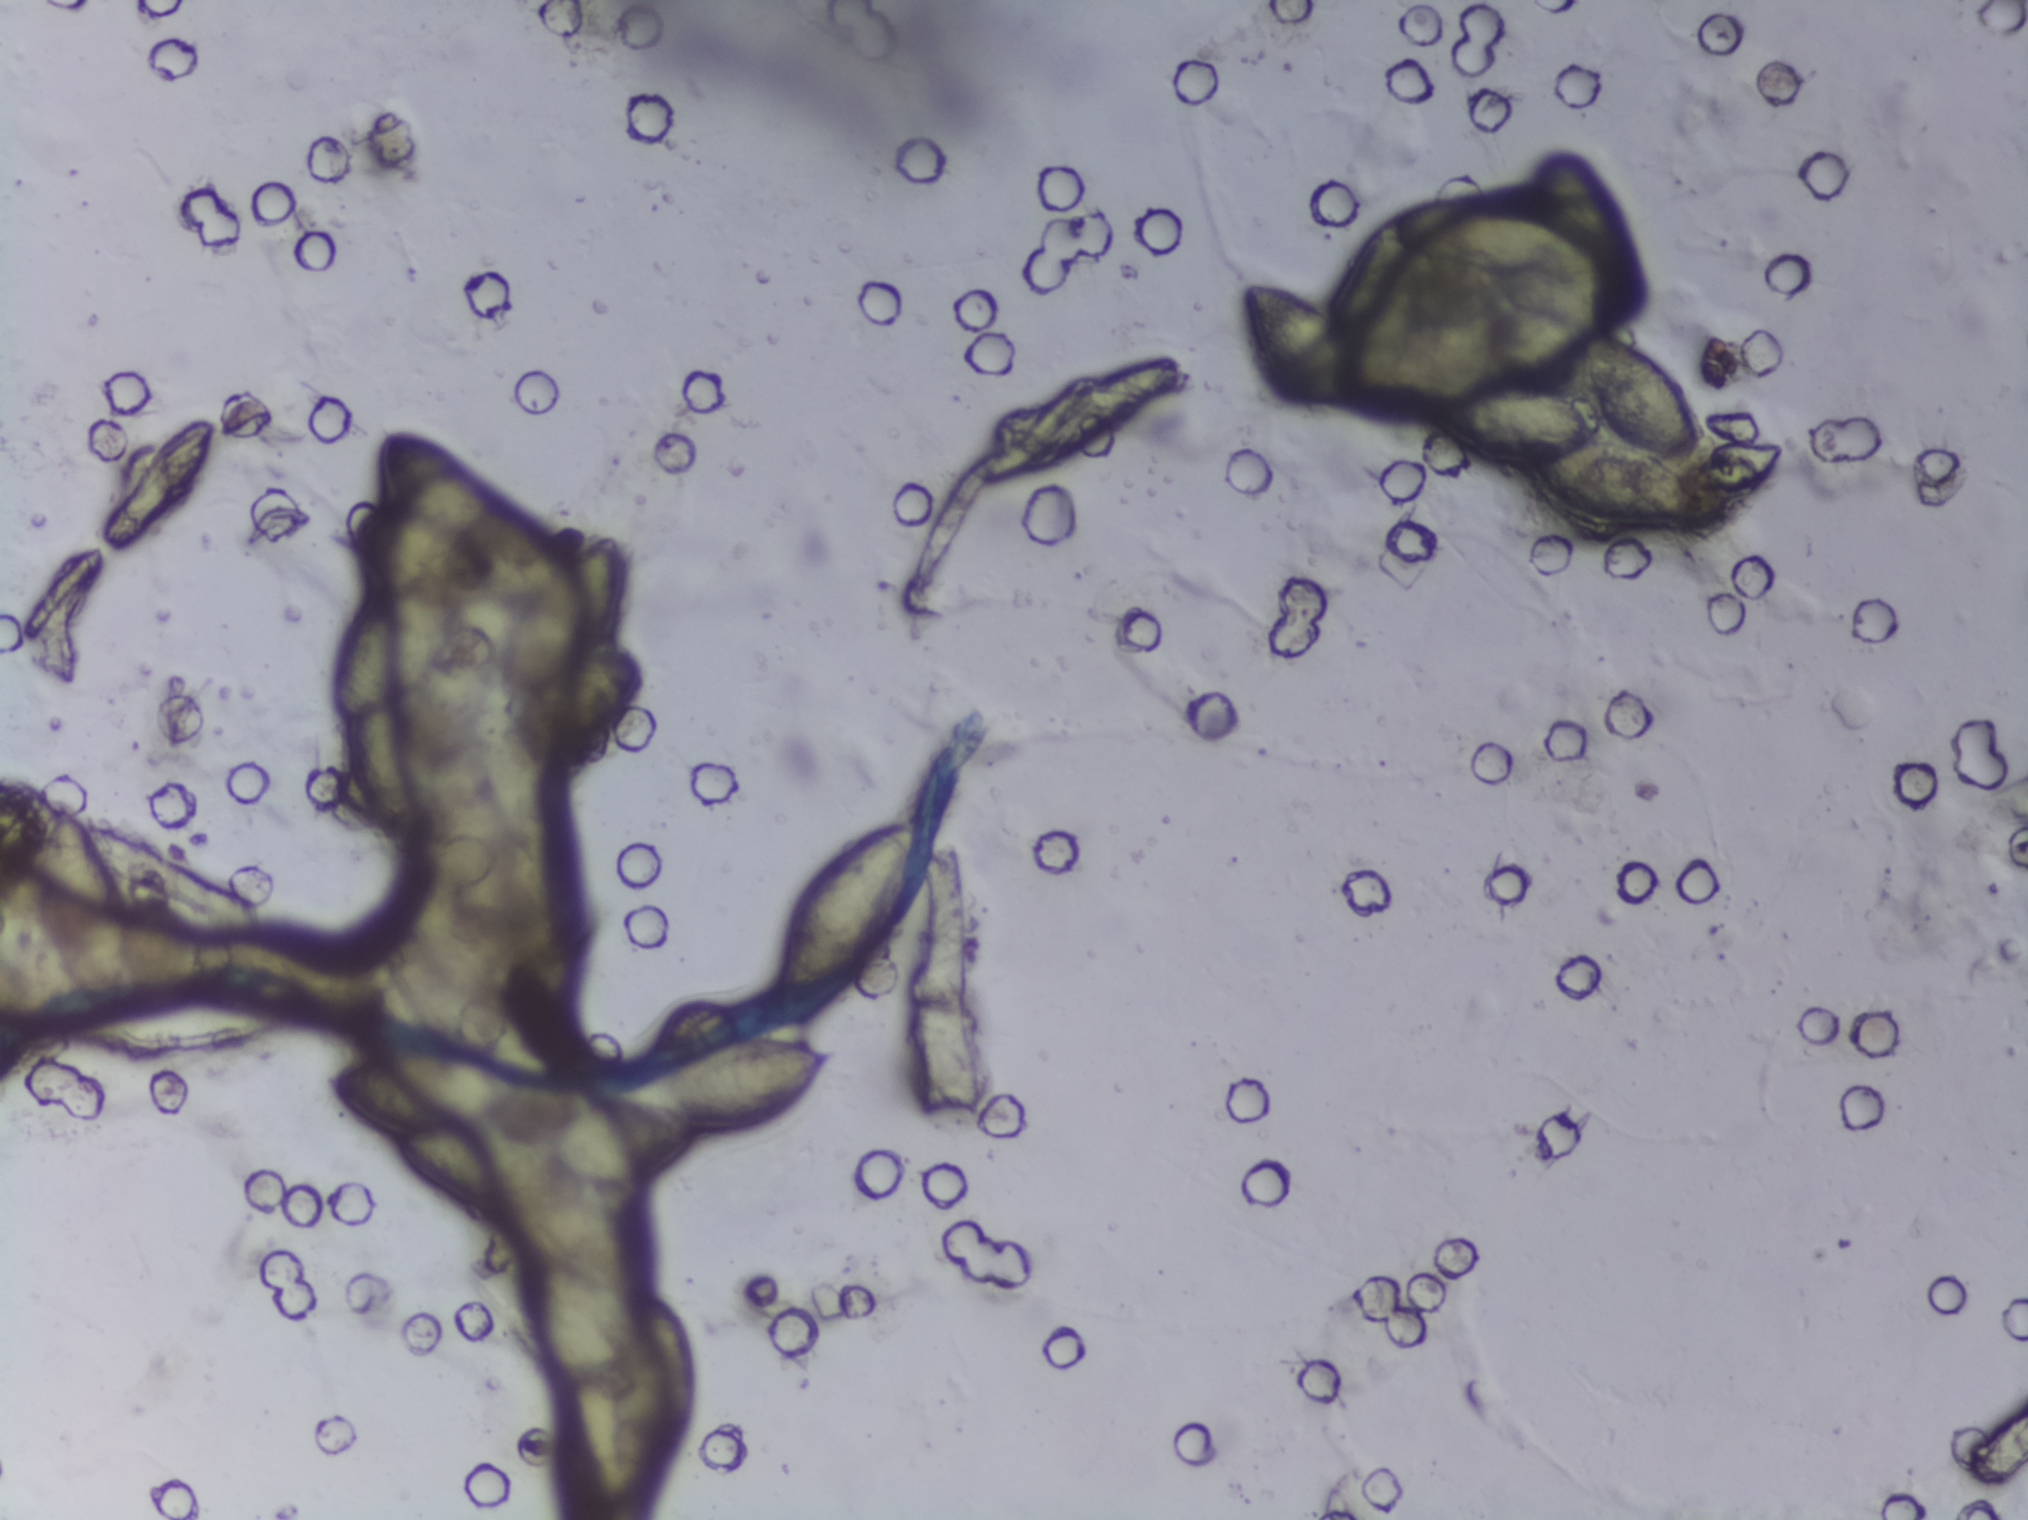
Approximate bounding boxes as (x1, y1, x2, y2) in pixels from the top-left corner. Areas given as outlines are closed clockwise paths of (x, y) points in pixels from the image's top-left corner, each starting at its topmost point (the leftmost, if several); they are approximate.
Areas outlined as Schistosoma eggs, left to right:
1. box (31, 803, 197, 1015)
2. outline (730, 1030), (808, 1036), (822, 1048), (824, 1074), (757, 1125), (685, 1116), (686, 1149), (655, 1175), (611, 1185), (578, 1182), (574, 1188), (605, 1201), (630, 1224), (649, 1259), (644, 1289), (681, 1305), (698, 1332), (697, 1409), (684, 1446), (661, 1483), (632, 1488), (614, 1478), (600, 1453), (599, 1380), (556, 1377), (536, 1344), (534, 1278), (548, 1260), (500, 1236), (456, 1195), (423, 1186), (387, 1154), (378, 1130), (332, 1109), (320, 1085), (336, 1068), (375, 1055), (448, 1051), (486, 1061), (511, 1085), (505, 1104), (464, 1124), (501, 1124), (538, 1137), (579, 1098), (592, 1092), (644, 1094), (643, 1076), (658, 1060), (691, 1040) (eggs clustered together)
3. outline (392, 430), (425, 434), (494, 488), (494, 526), (486, 539), (473, 541), (522, 570), (522, 586), (512, 595), (453, 603), (457, 634), (440, 674), (398, 712), (438, 799), (437, 822), (404, 837), (387, 823), (360, 779), (351, 722), (338, 714), (334, 700), (338, 649), (353, 615), (388, 585), (364, 562), (359, 527), (374, 507), (397, 504), (382, 476), (382, 445)
4. box (500, 538, 644, 771)
5. box (769, 818, 918, 1007)
6. box (1237, 279, 1353, 404)
7. box (1394, 201, 1538, 267)
8. box (1445, 333, 1711, 520)
9. box (1534, 155, 1641, 296)
About 7.7% of the image's pixels are marked (the marked pixels themselves, not the boxes and the outlines around them). A single outlined area may contain several eggs.
Photomicrograph of a urine filtration membrane, 4× objective. The image covers about 1.5 × 1.1 mm of the membrane.